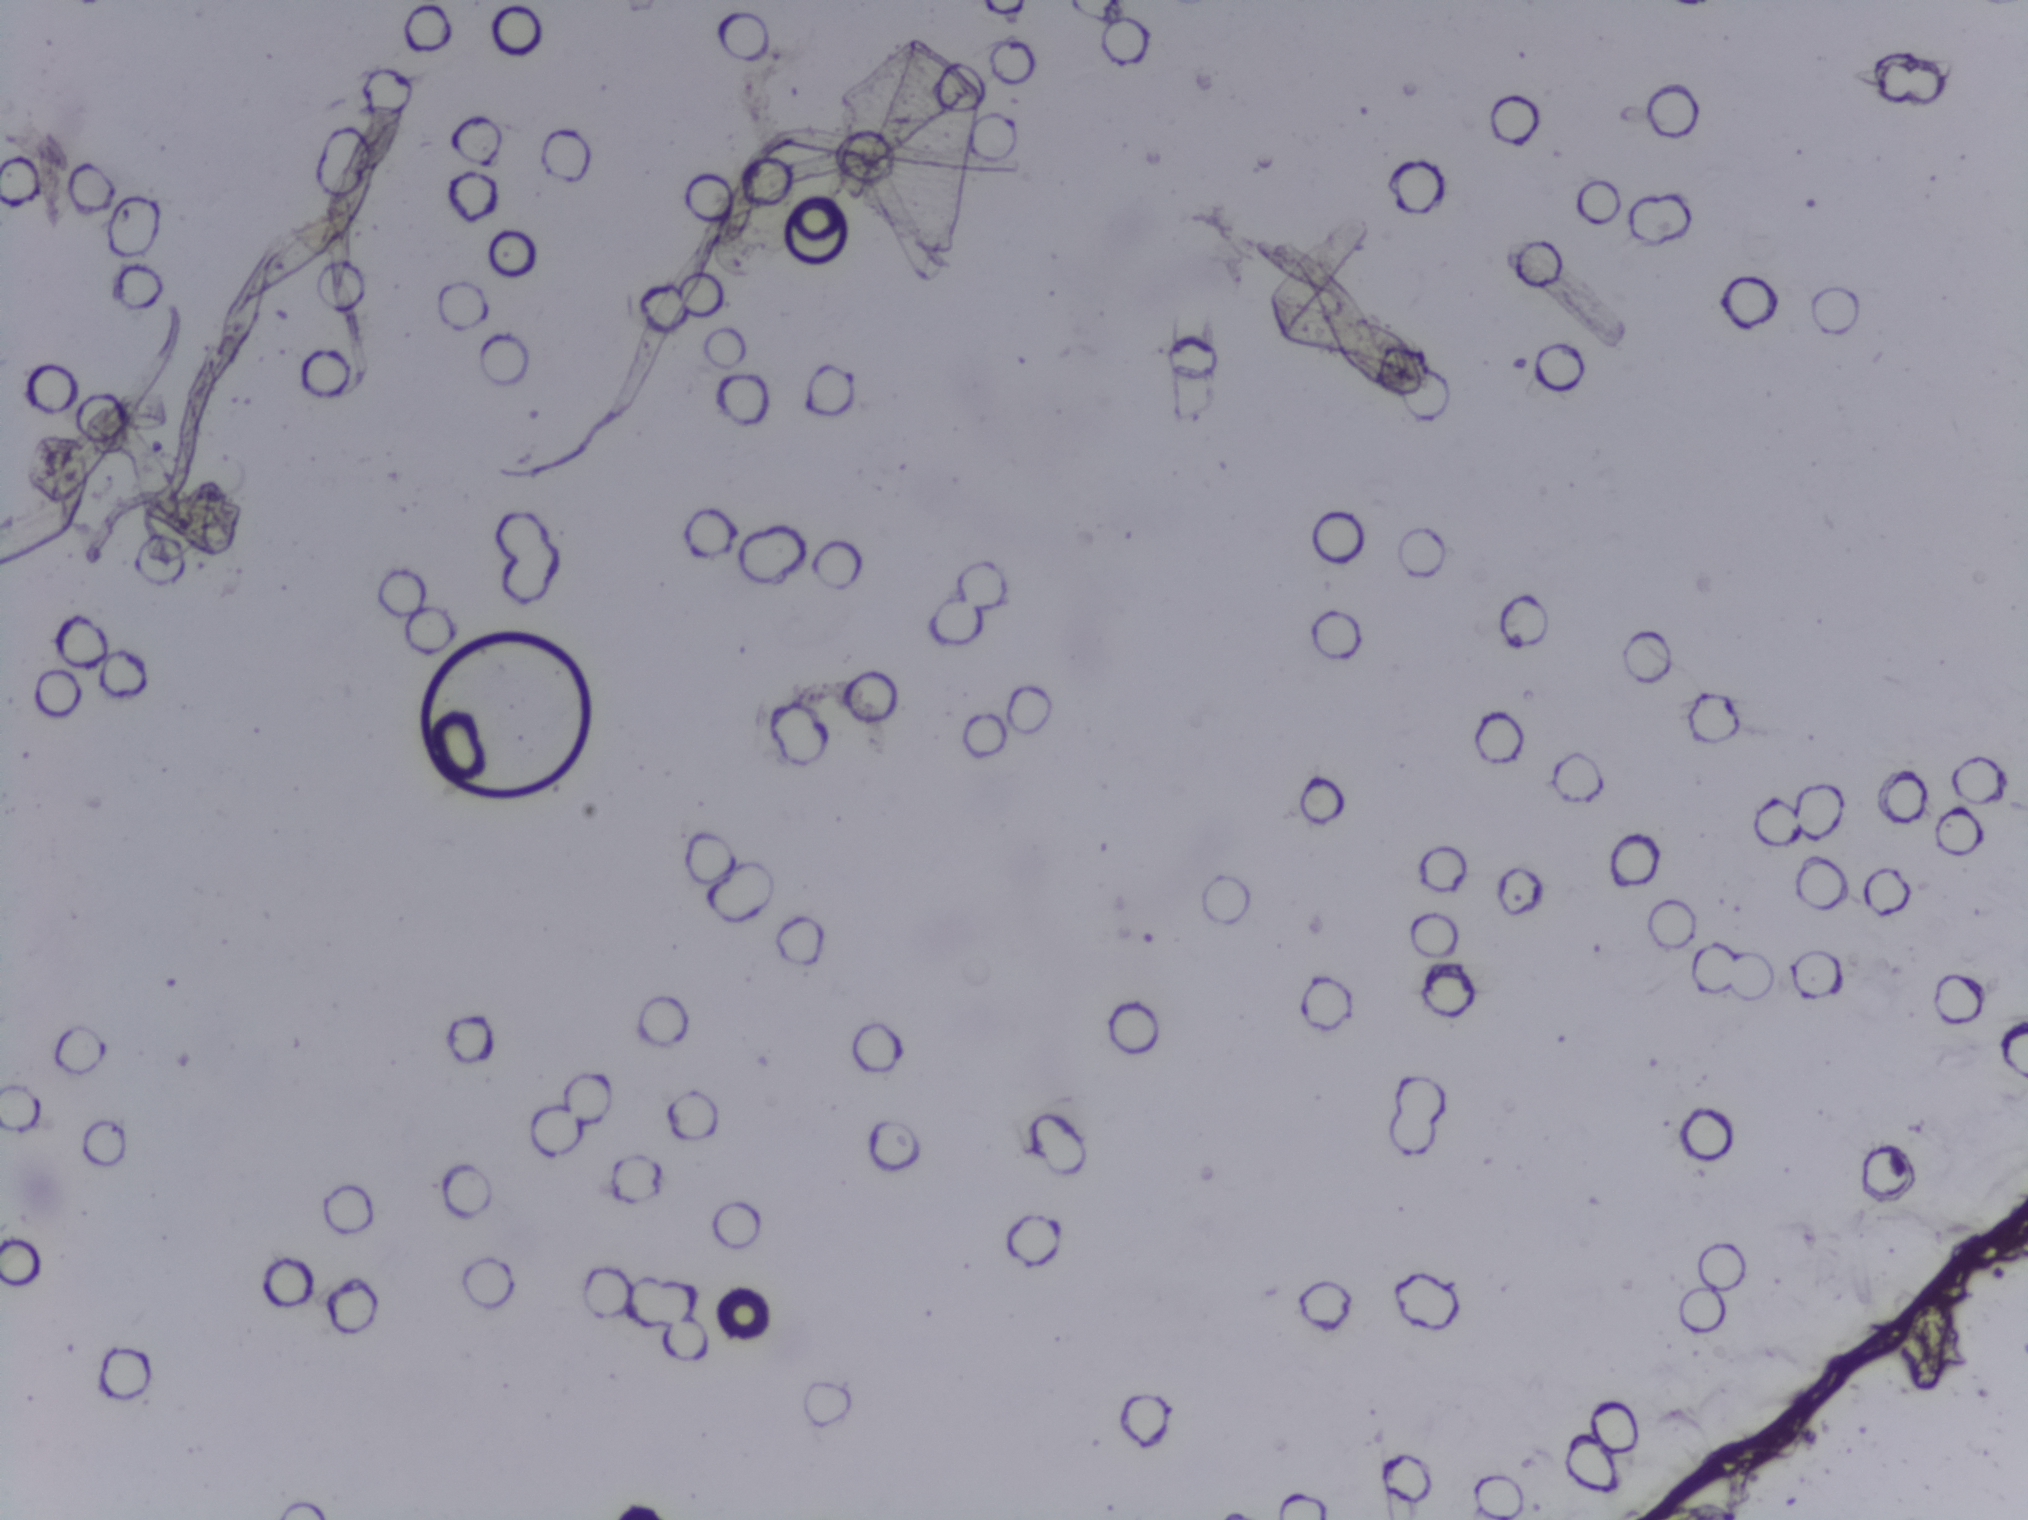
Microscope photograph (4× objective) of a membrane that a urine sample was filtered through.
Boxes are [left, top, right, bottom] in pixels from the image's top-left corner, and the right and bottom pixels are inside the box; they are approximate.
The expert annotation outlines no Schistosoma egg in this image.